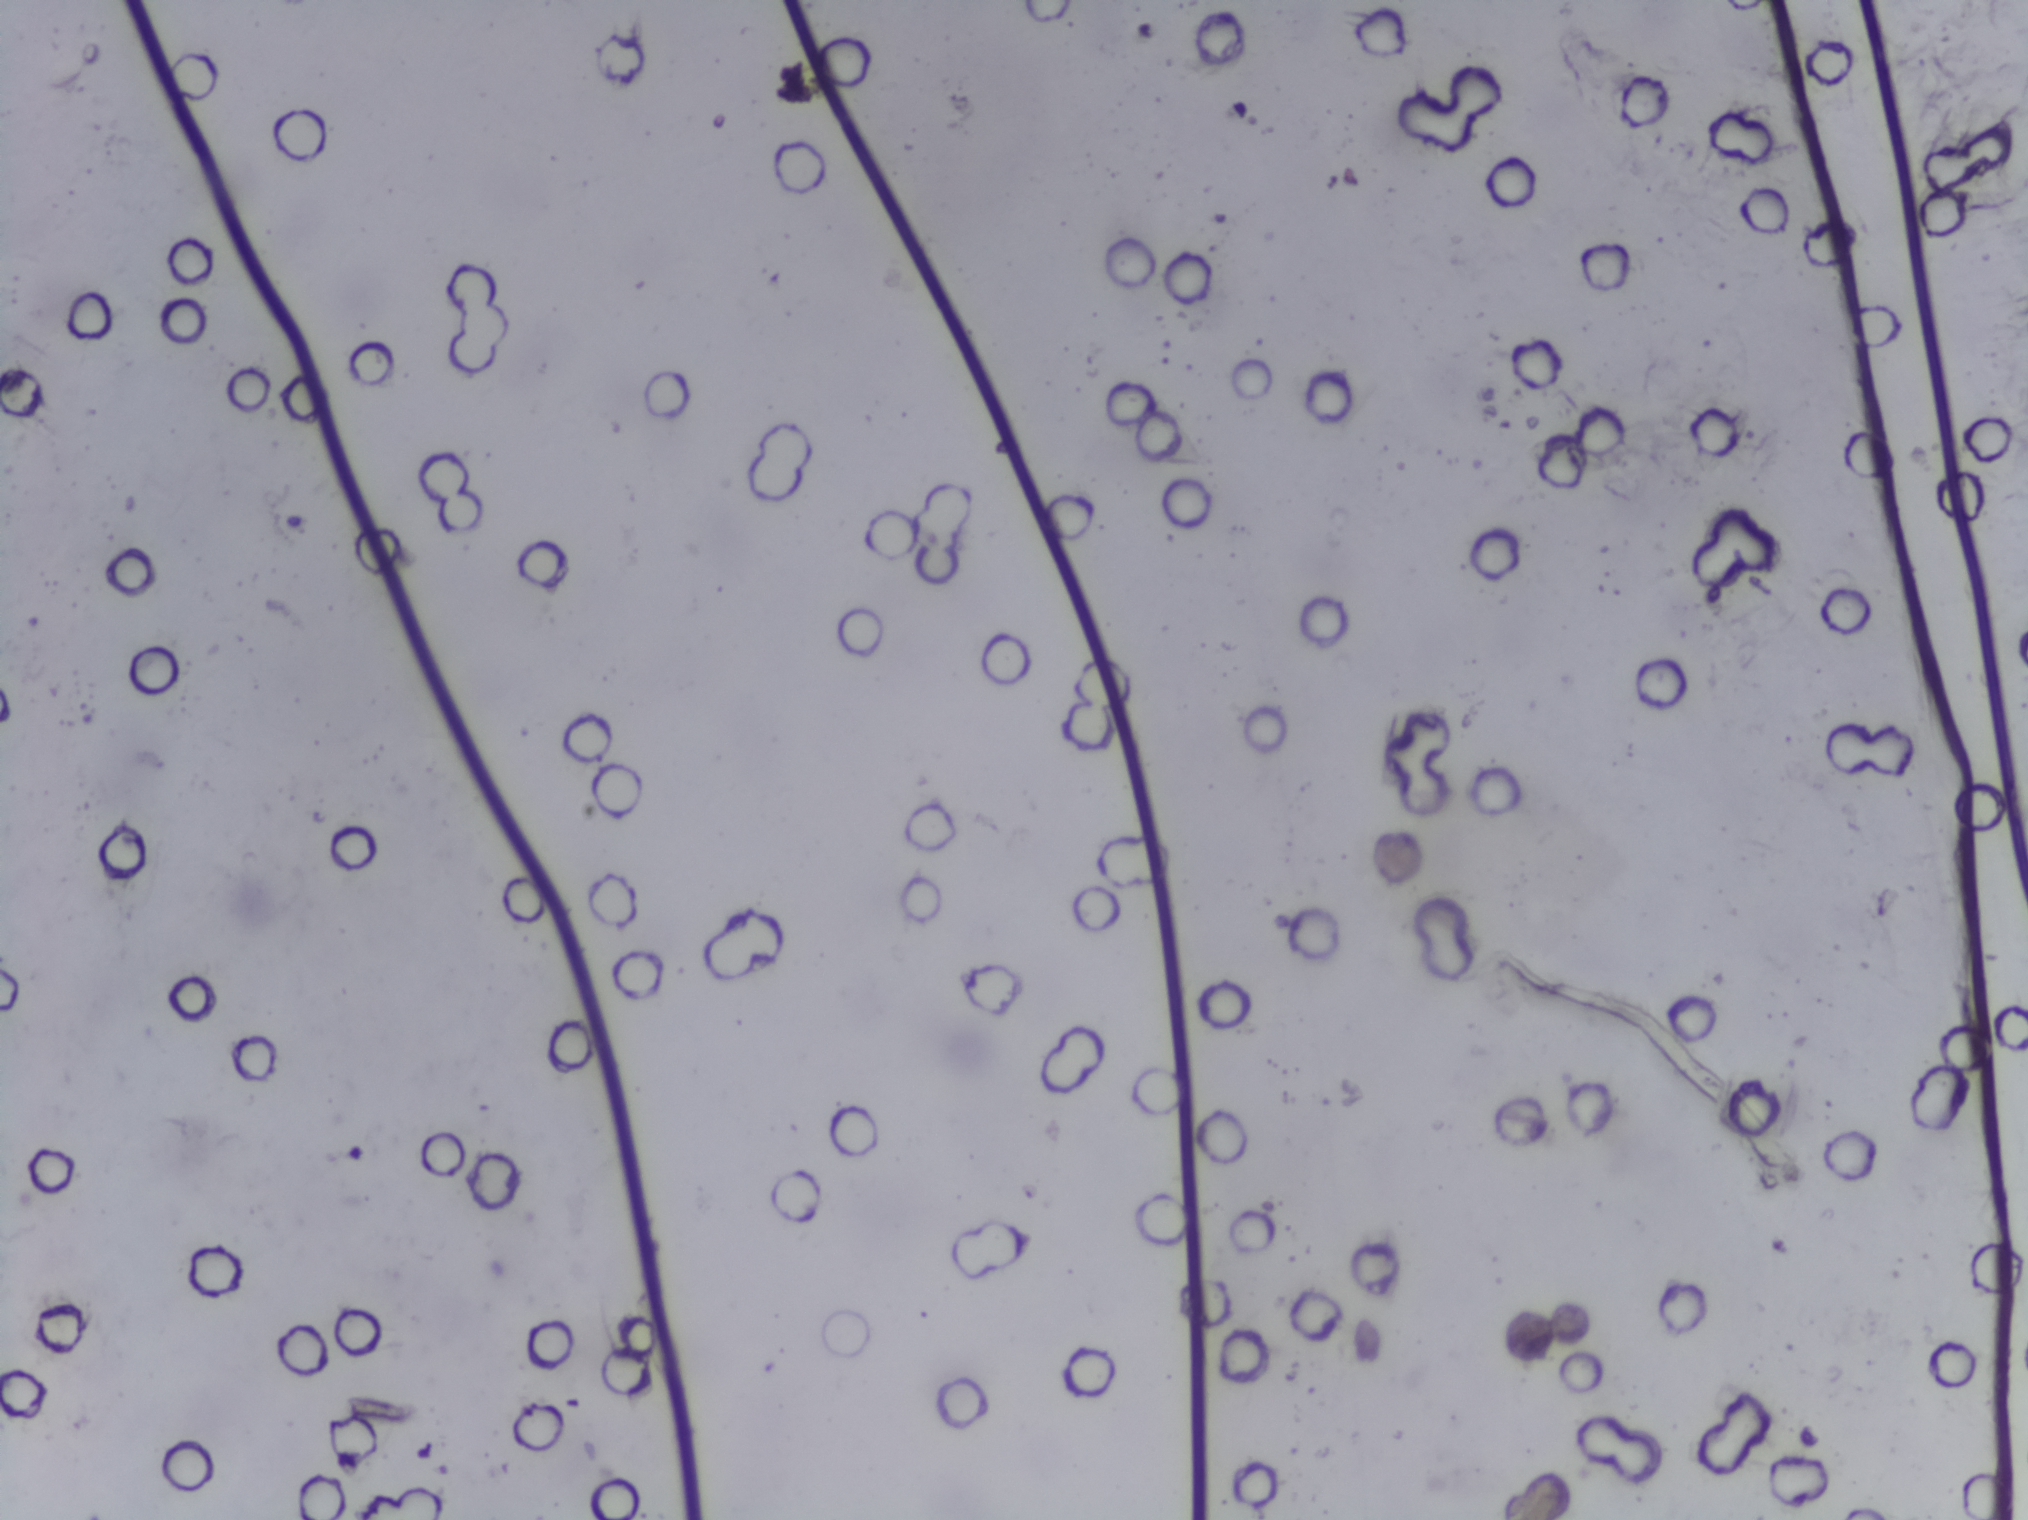
One field of view of a urine filter membrane, 4× objective, 2028 × 1520 pixels.
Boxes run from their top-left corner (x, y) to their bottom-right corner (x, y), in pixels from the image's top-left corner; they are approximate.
No area of this image was outlined as a Schistosoma egg.